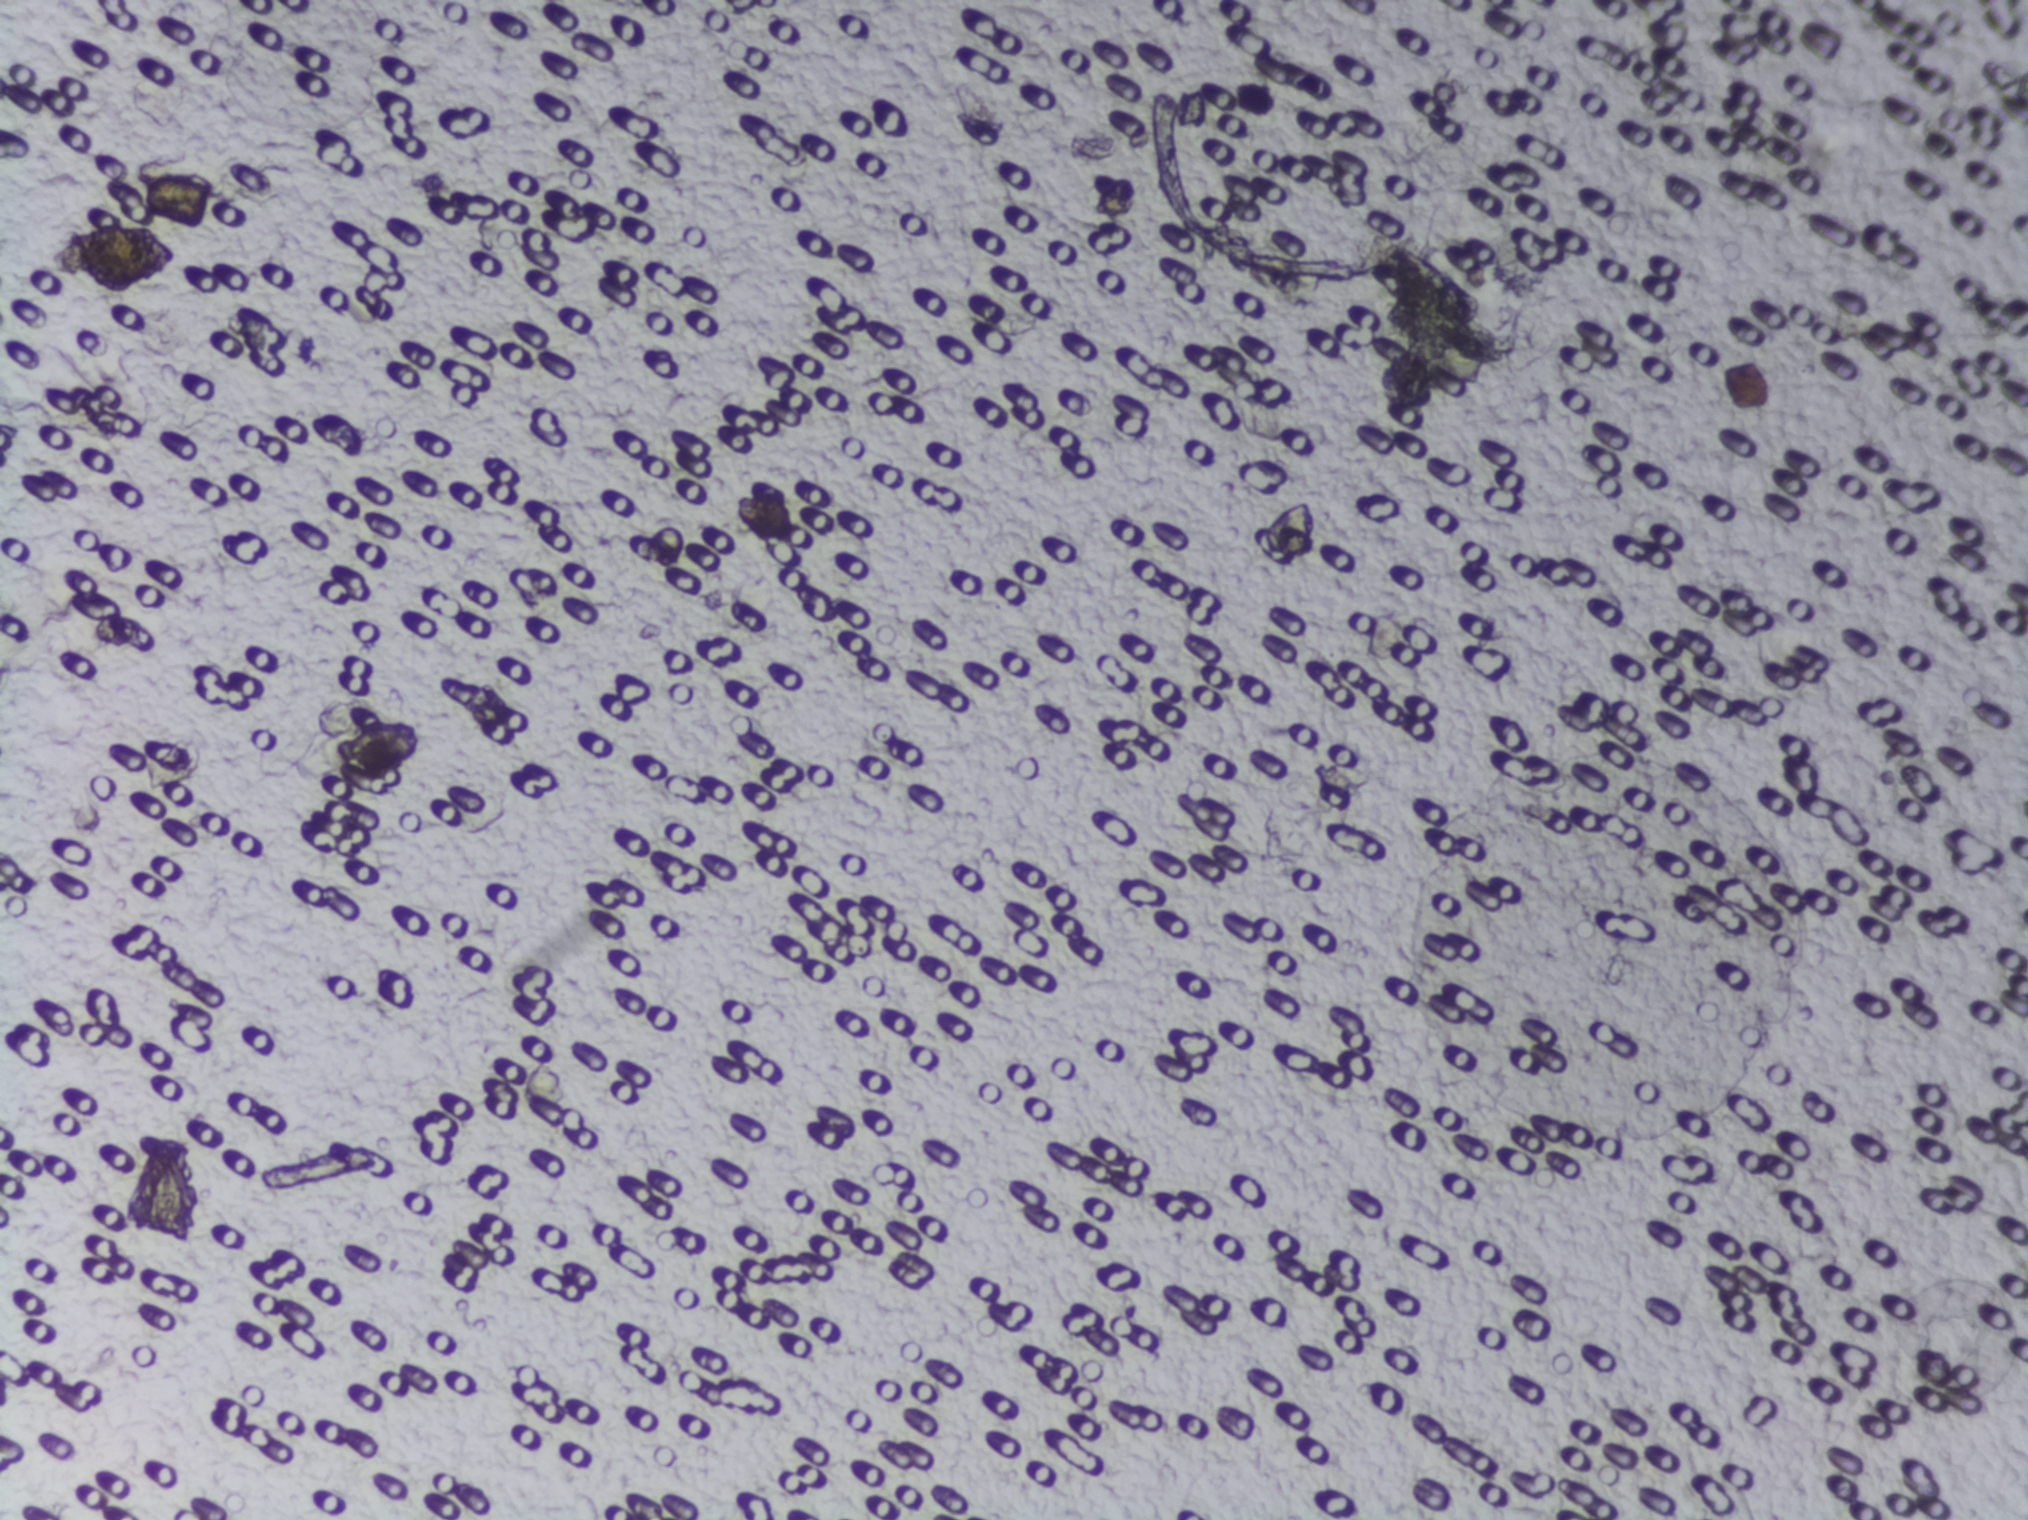
Urine filtration membrane under a 4× objective, photographed by an automated digital microscope.
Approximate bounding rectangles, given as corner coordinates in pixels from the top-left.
Schistosoma egg areas, outlined: (x1=342, y1=720, x2=421, y2=778); (x1=1261, y1=503, x2=1316, y2=563). Marked pixels, not the boxes around them: about 0.2% of the image. A single outlined area may contain several eggs.